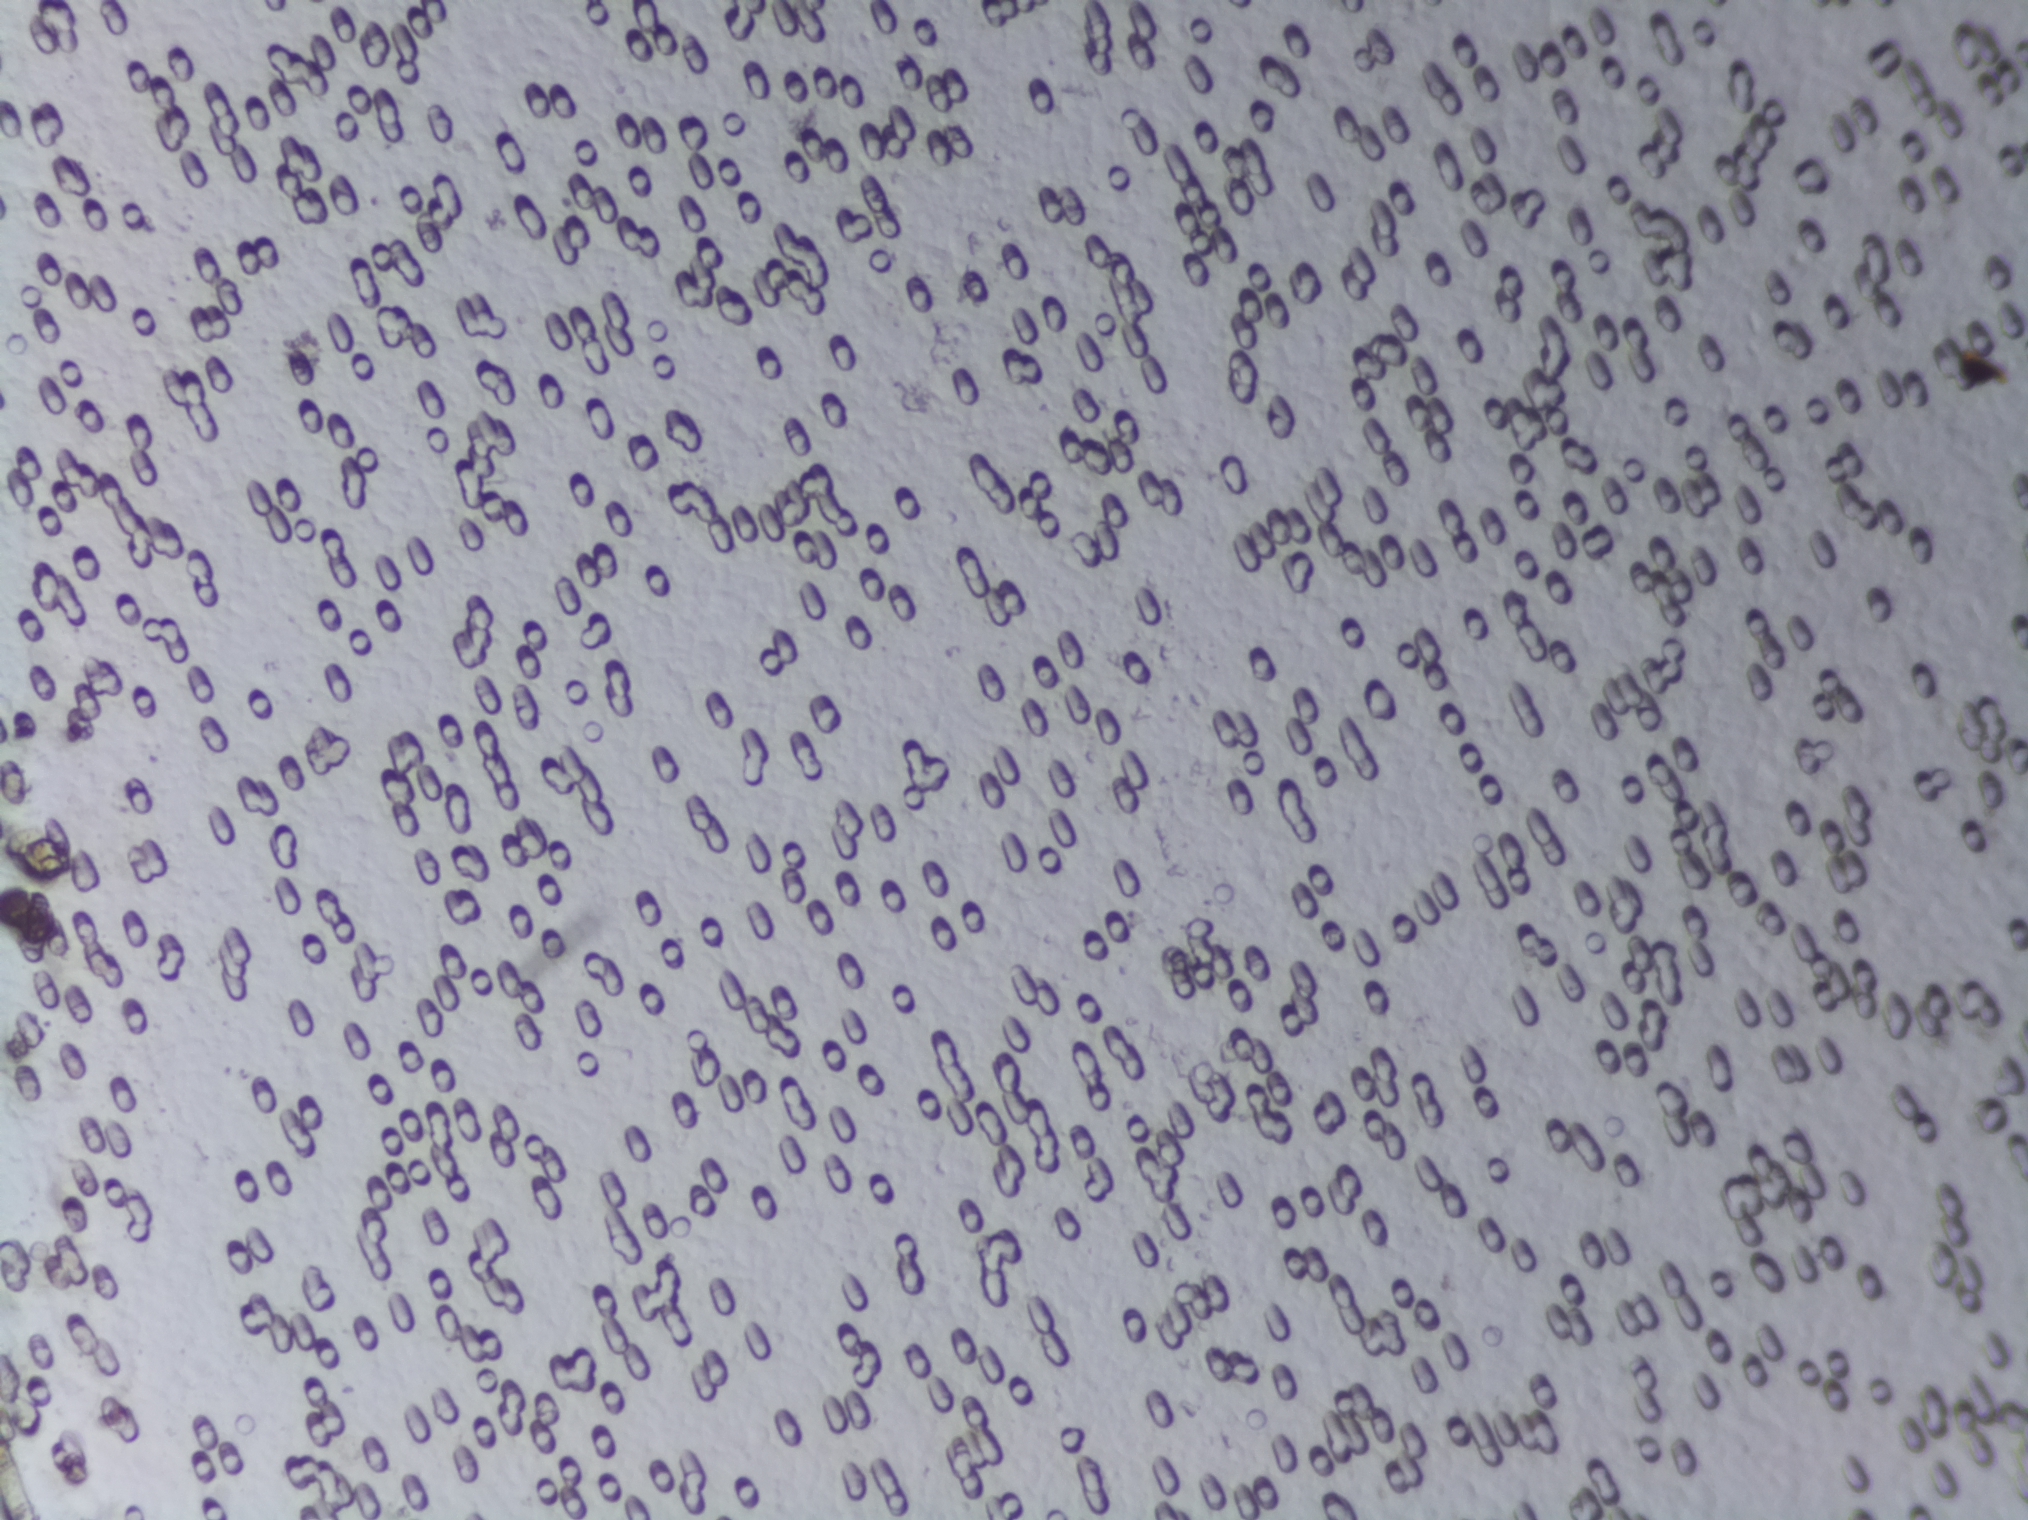
Urine filtration membrane under a 4× objective, photographed by an automated digital microscope. Field of view: about 1.5 mm wide and 1.1 mm high.
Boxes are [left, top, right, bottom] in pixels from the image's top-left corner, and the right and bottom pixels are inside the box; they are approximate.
The expert annotation marks no Schistosoma egg in this field of view.